Microscope photograph (4× objective) of a membrane that a urine sample was filtered through. Field of view: about 1.5 mm wide and 1.1 mm high.
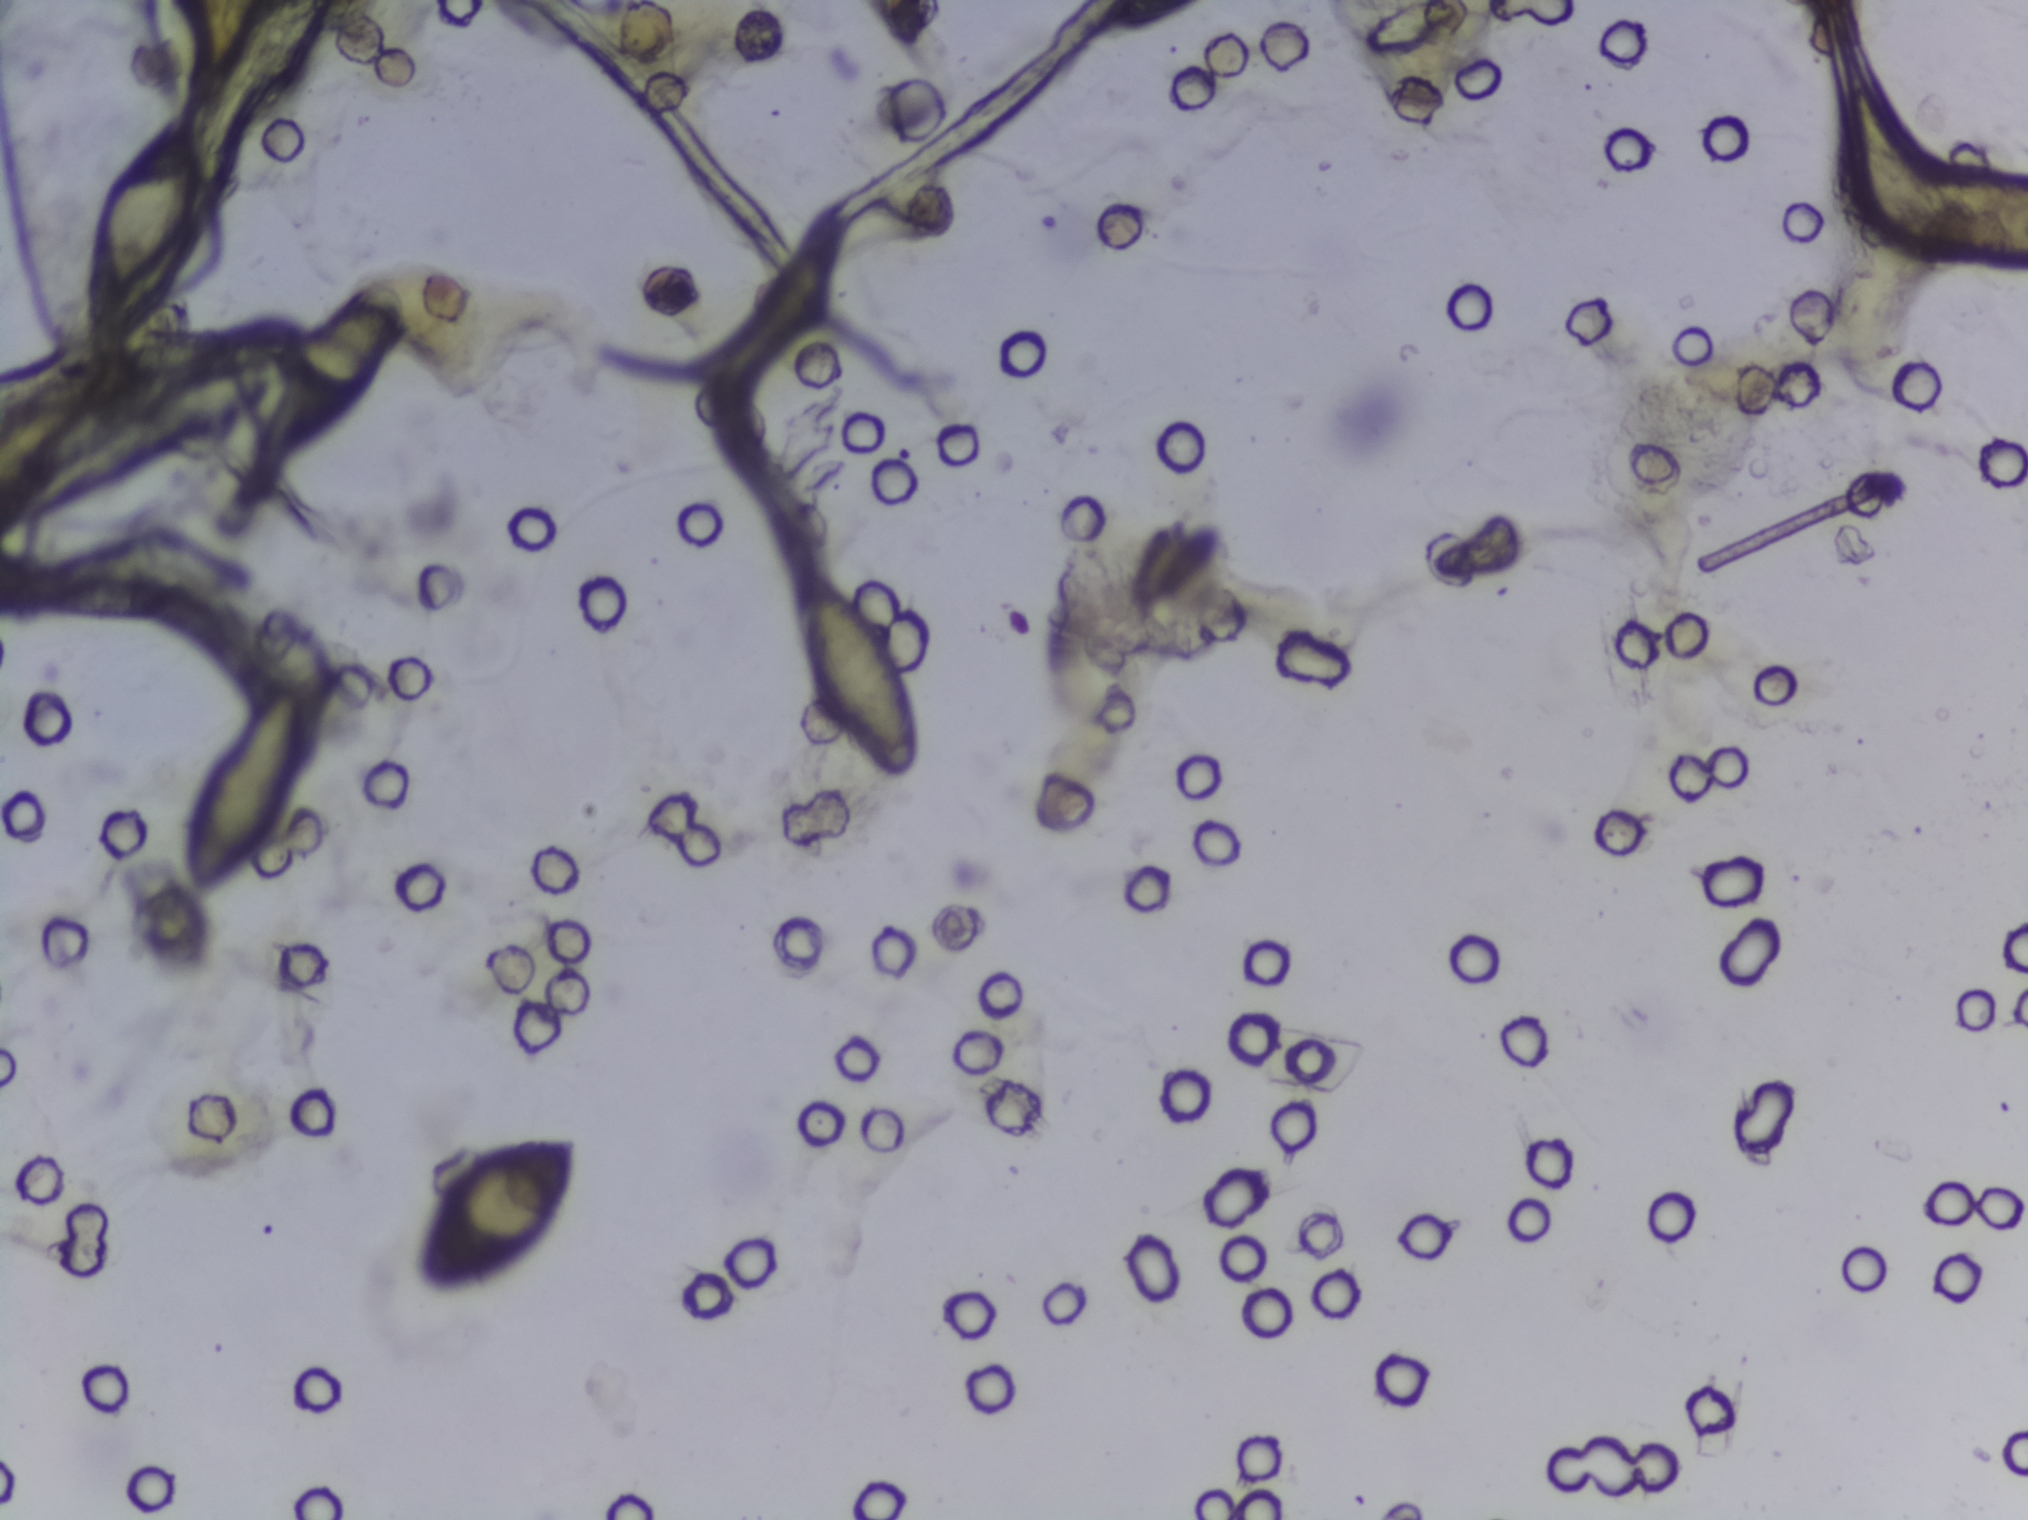
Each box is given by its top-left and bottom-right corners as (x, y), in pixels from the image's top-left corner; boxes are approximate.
Findings: five areas outlined as Schistosoma eggs. Locations, left to right: top-left (80, 112), bottom-right (205, 334); top-left (177, 688), bottom-right (303, 899); top-left (248, 278), bottom-right (405, 459); top-left (416, 1129), bottom-right (580, 1298); top-left (797, 575), bottom-right (924, 787). An outlined area can hold more than one egg.